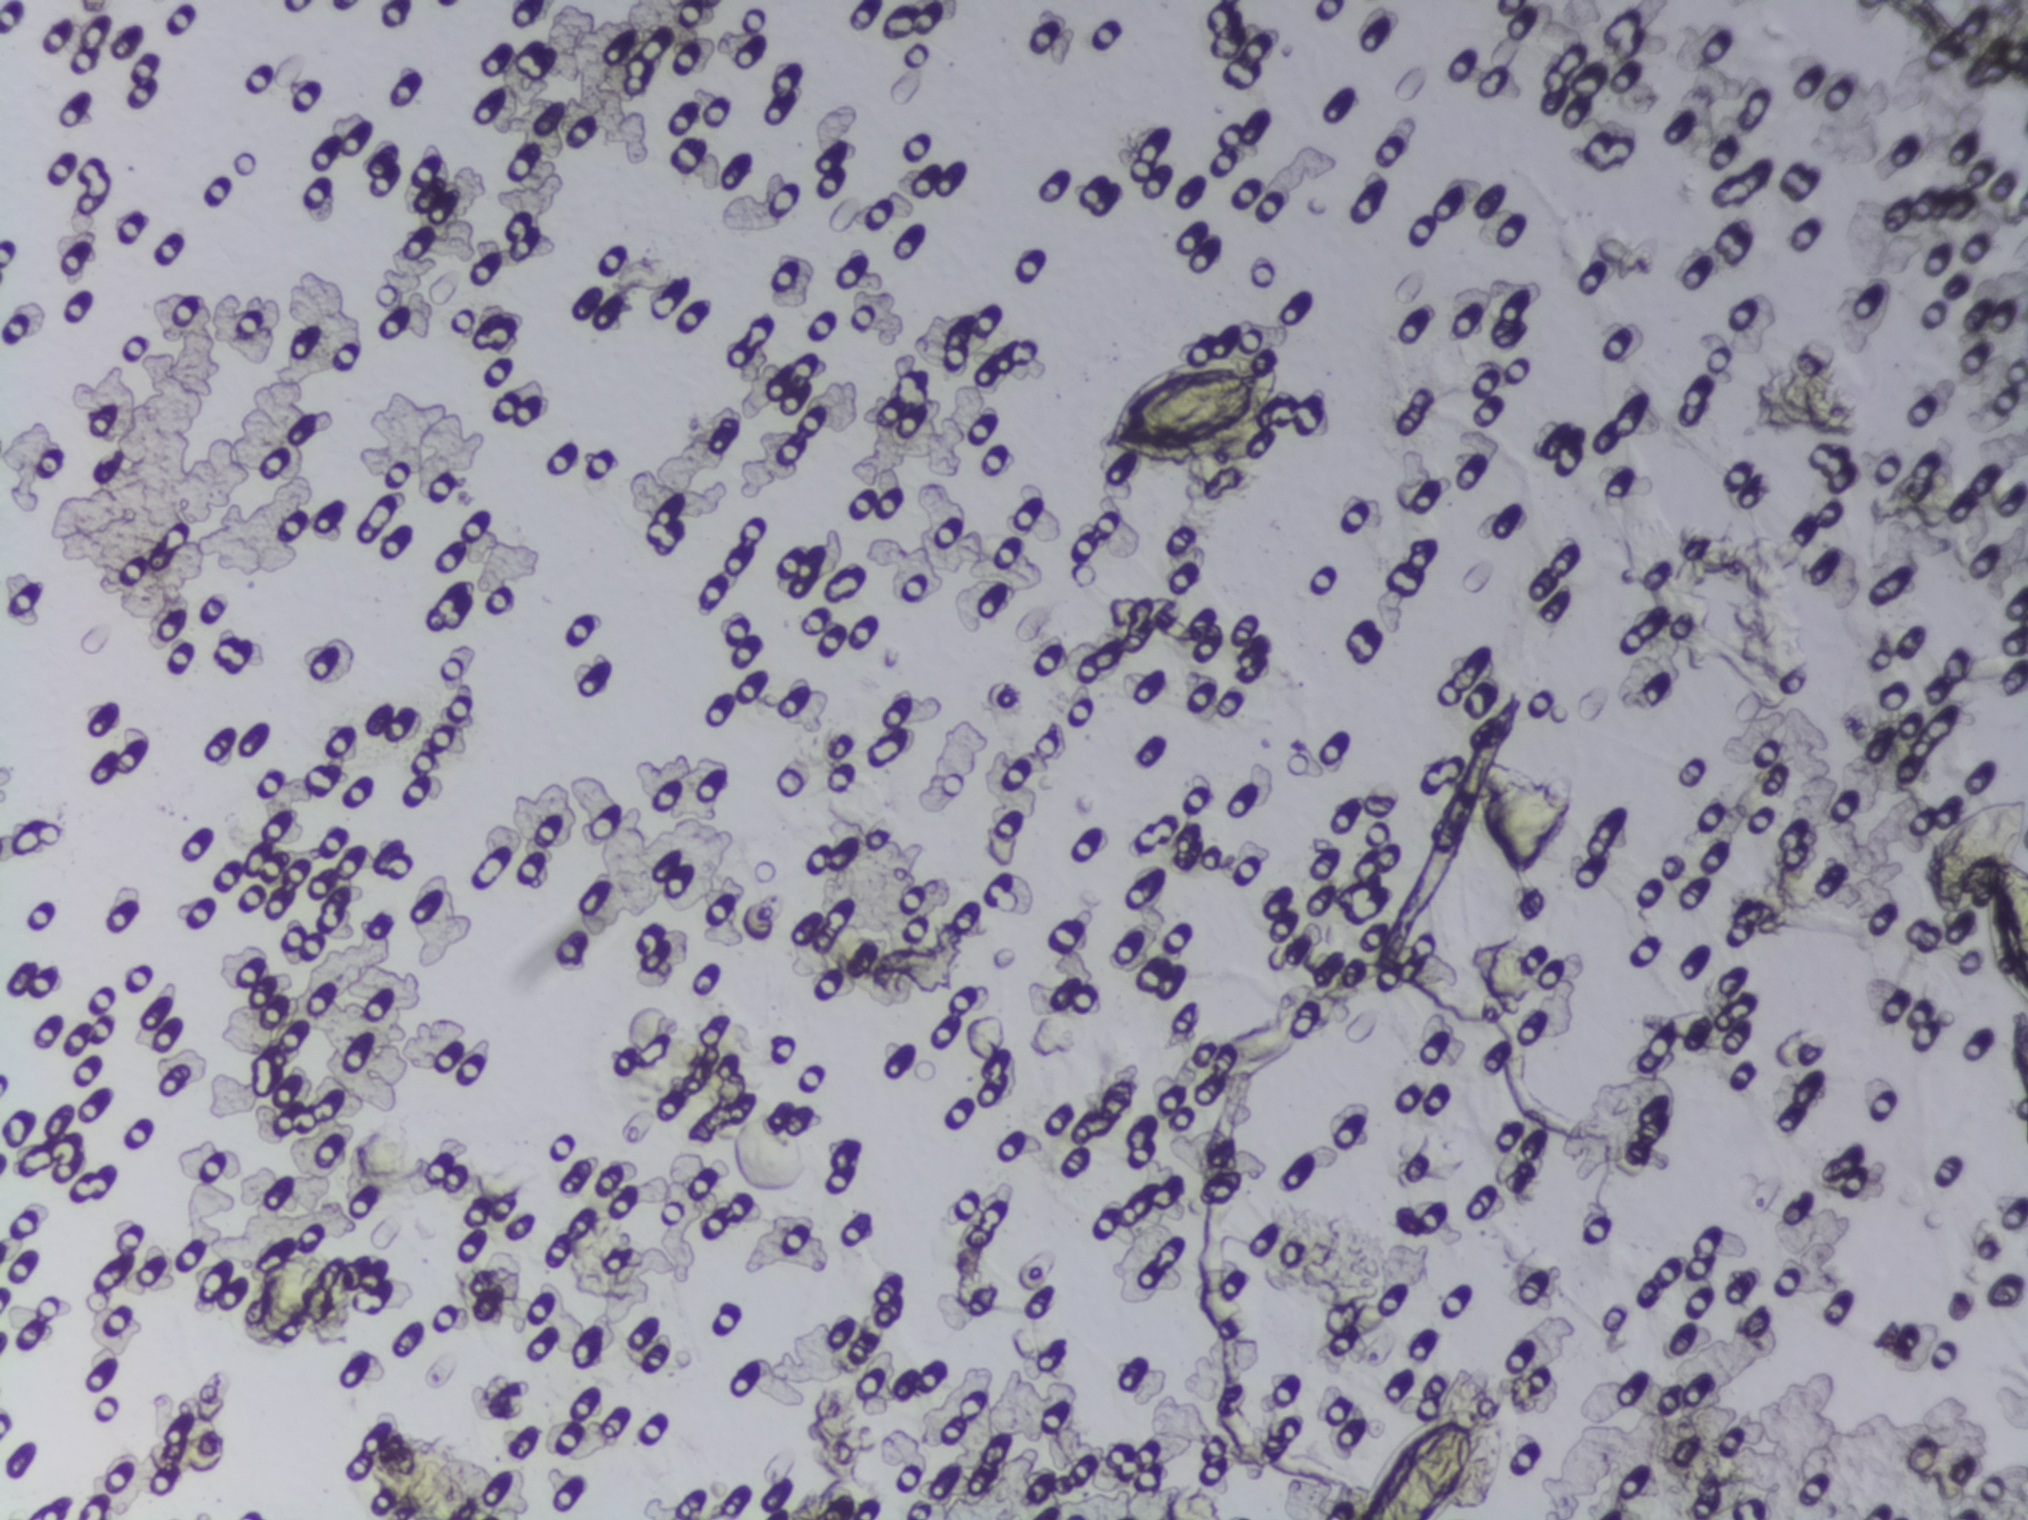
One field of view of a urine filter membrane, 4× objective, 2028 × 1520 pixels. Field of view: about 1.5 mm wide and 1.1 mm high.
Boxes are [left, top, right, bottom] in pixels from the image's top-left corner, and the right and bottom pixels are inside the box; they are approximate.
{"schistosoma_egg_areas_xyxy_px": [[1098, 351, 1284, 470], [1349, 1363, 1505, 1519], [1929, 797, 2027, 1005]]} Area 2 reaches the bottom edge of the frame. Area 3 reaches the right edge of the frame.
An outlined area can hold more than one egg.